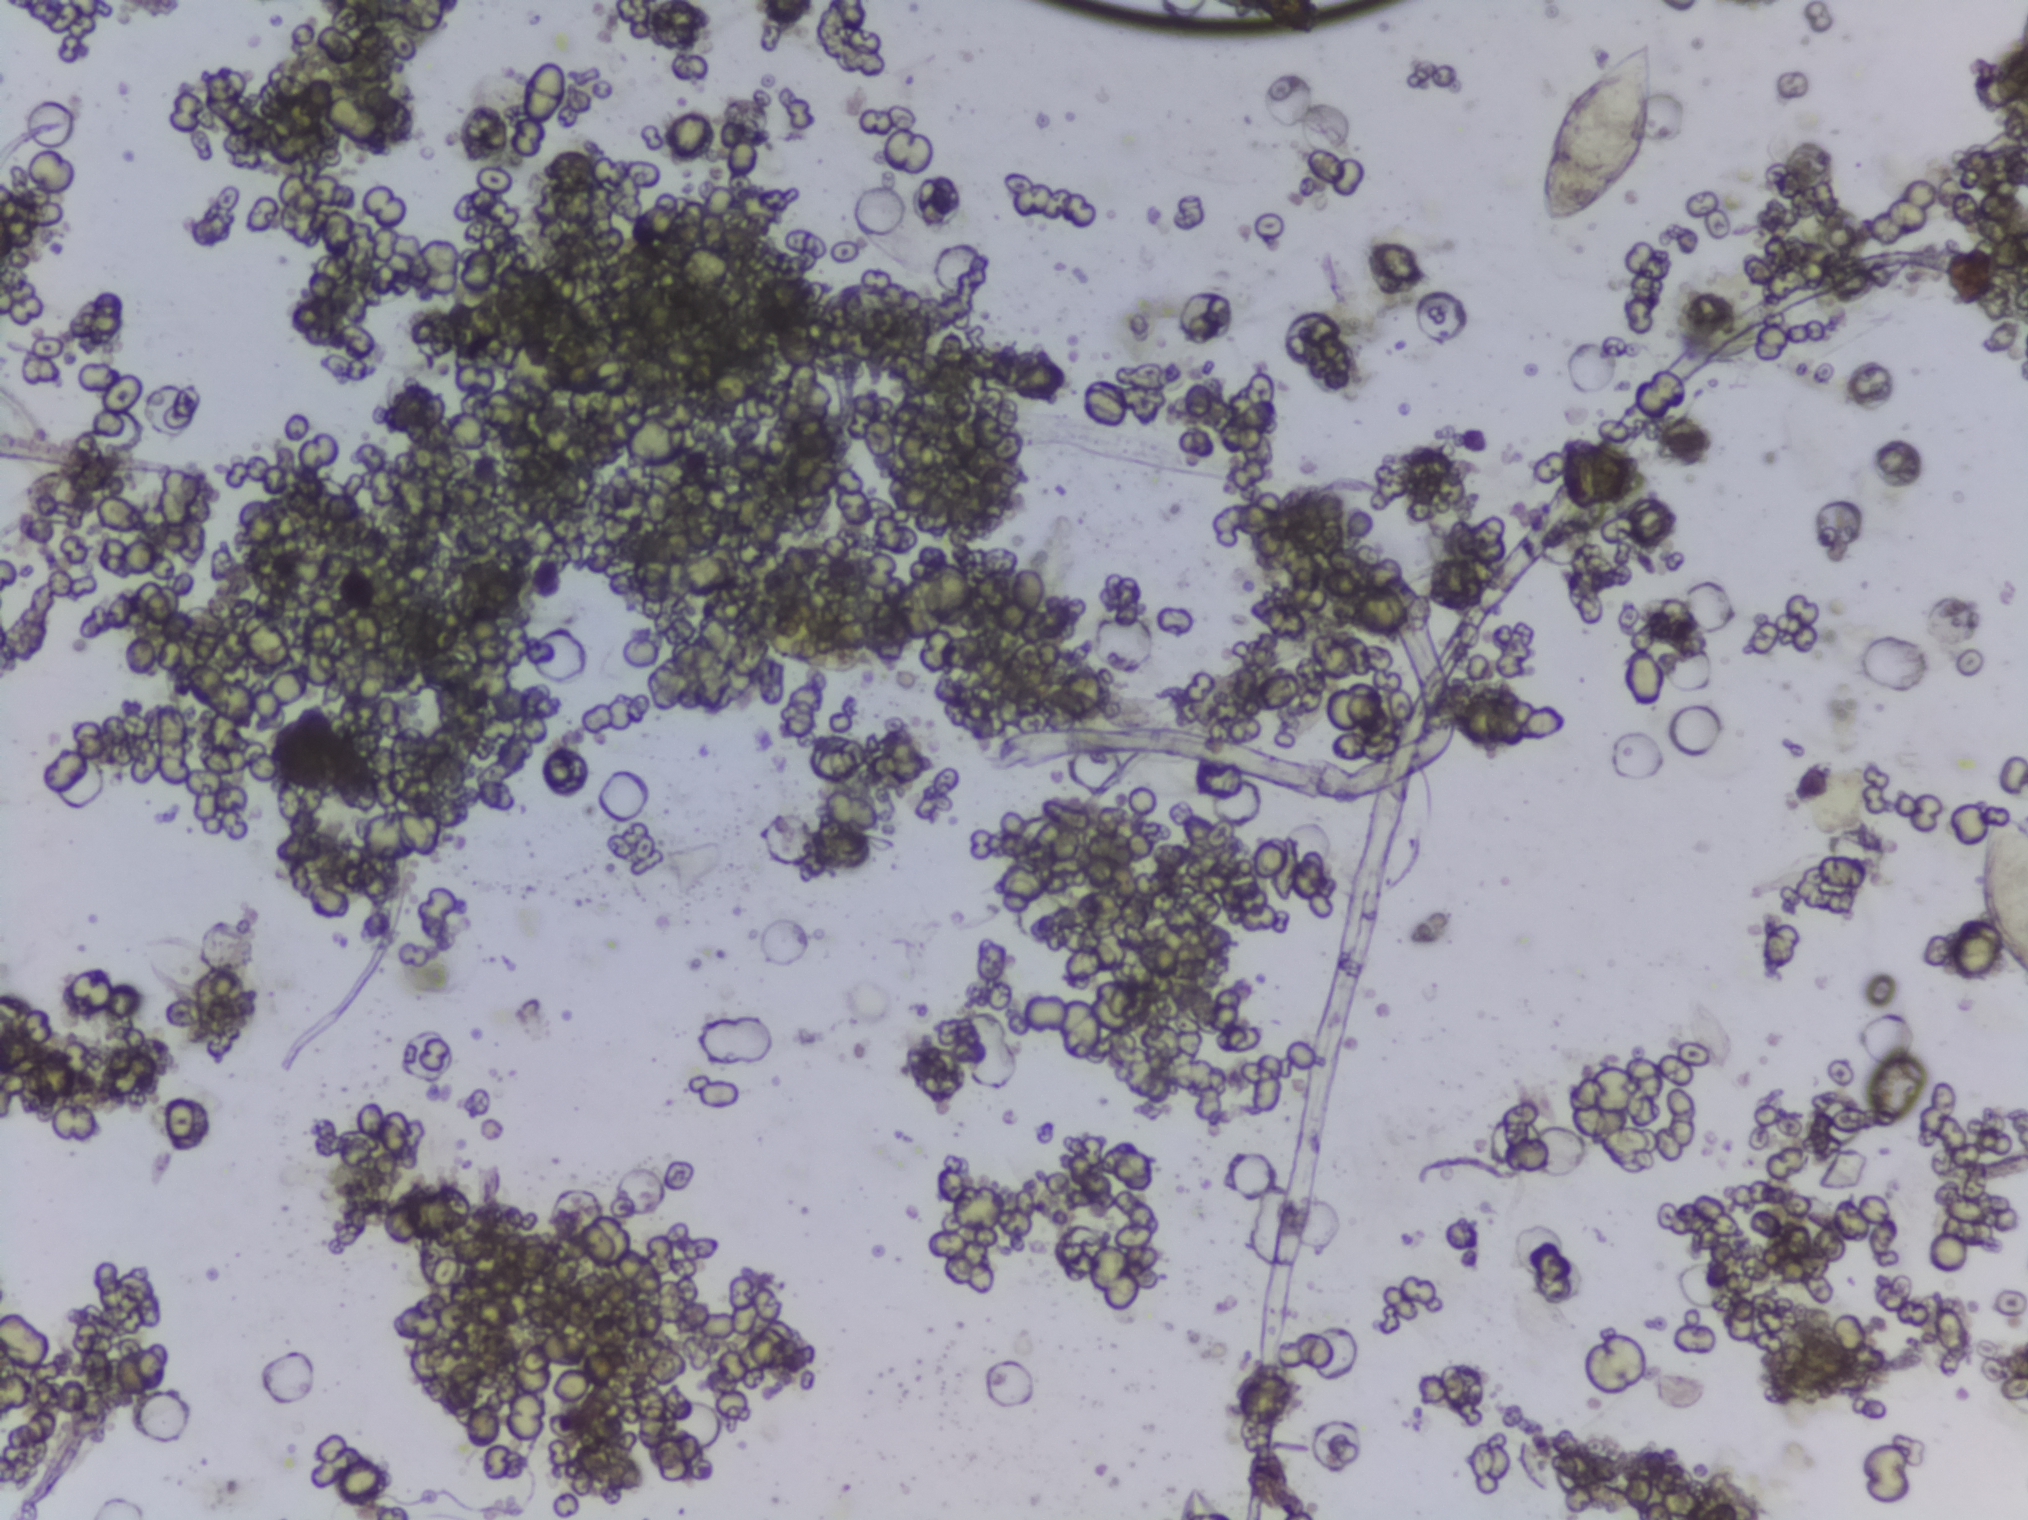
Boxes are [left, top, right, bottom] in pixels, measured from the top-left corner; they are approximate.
Schistosoma eggs are outlined in the expert annotation at [1536, 38, 1655, 224] and [1971, 805, 2027, 977] (reaching the right edge of the frame). Eggs that touch can end up inside the same outlined area.
Microscope photograph (4× objective) of a membrane that a urine sample was filtered through. Field of view: about 1.5 mm wide and 1.1 mm high.